Urine filter membrane photographed through a 4× microscope objective.
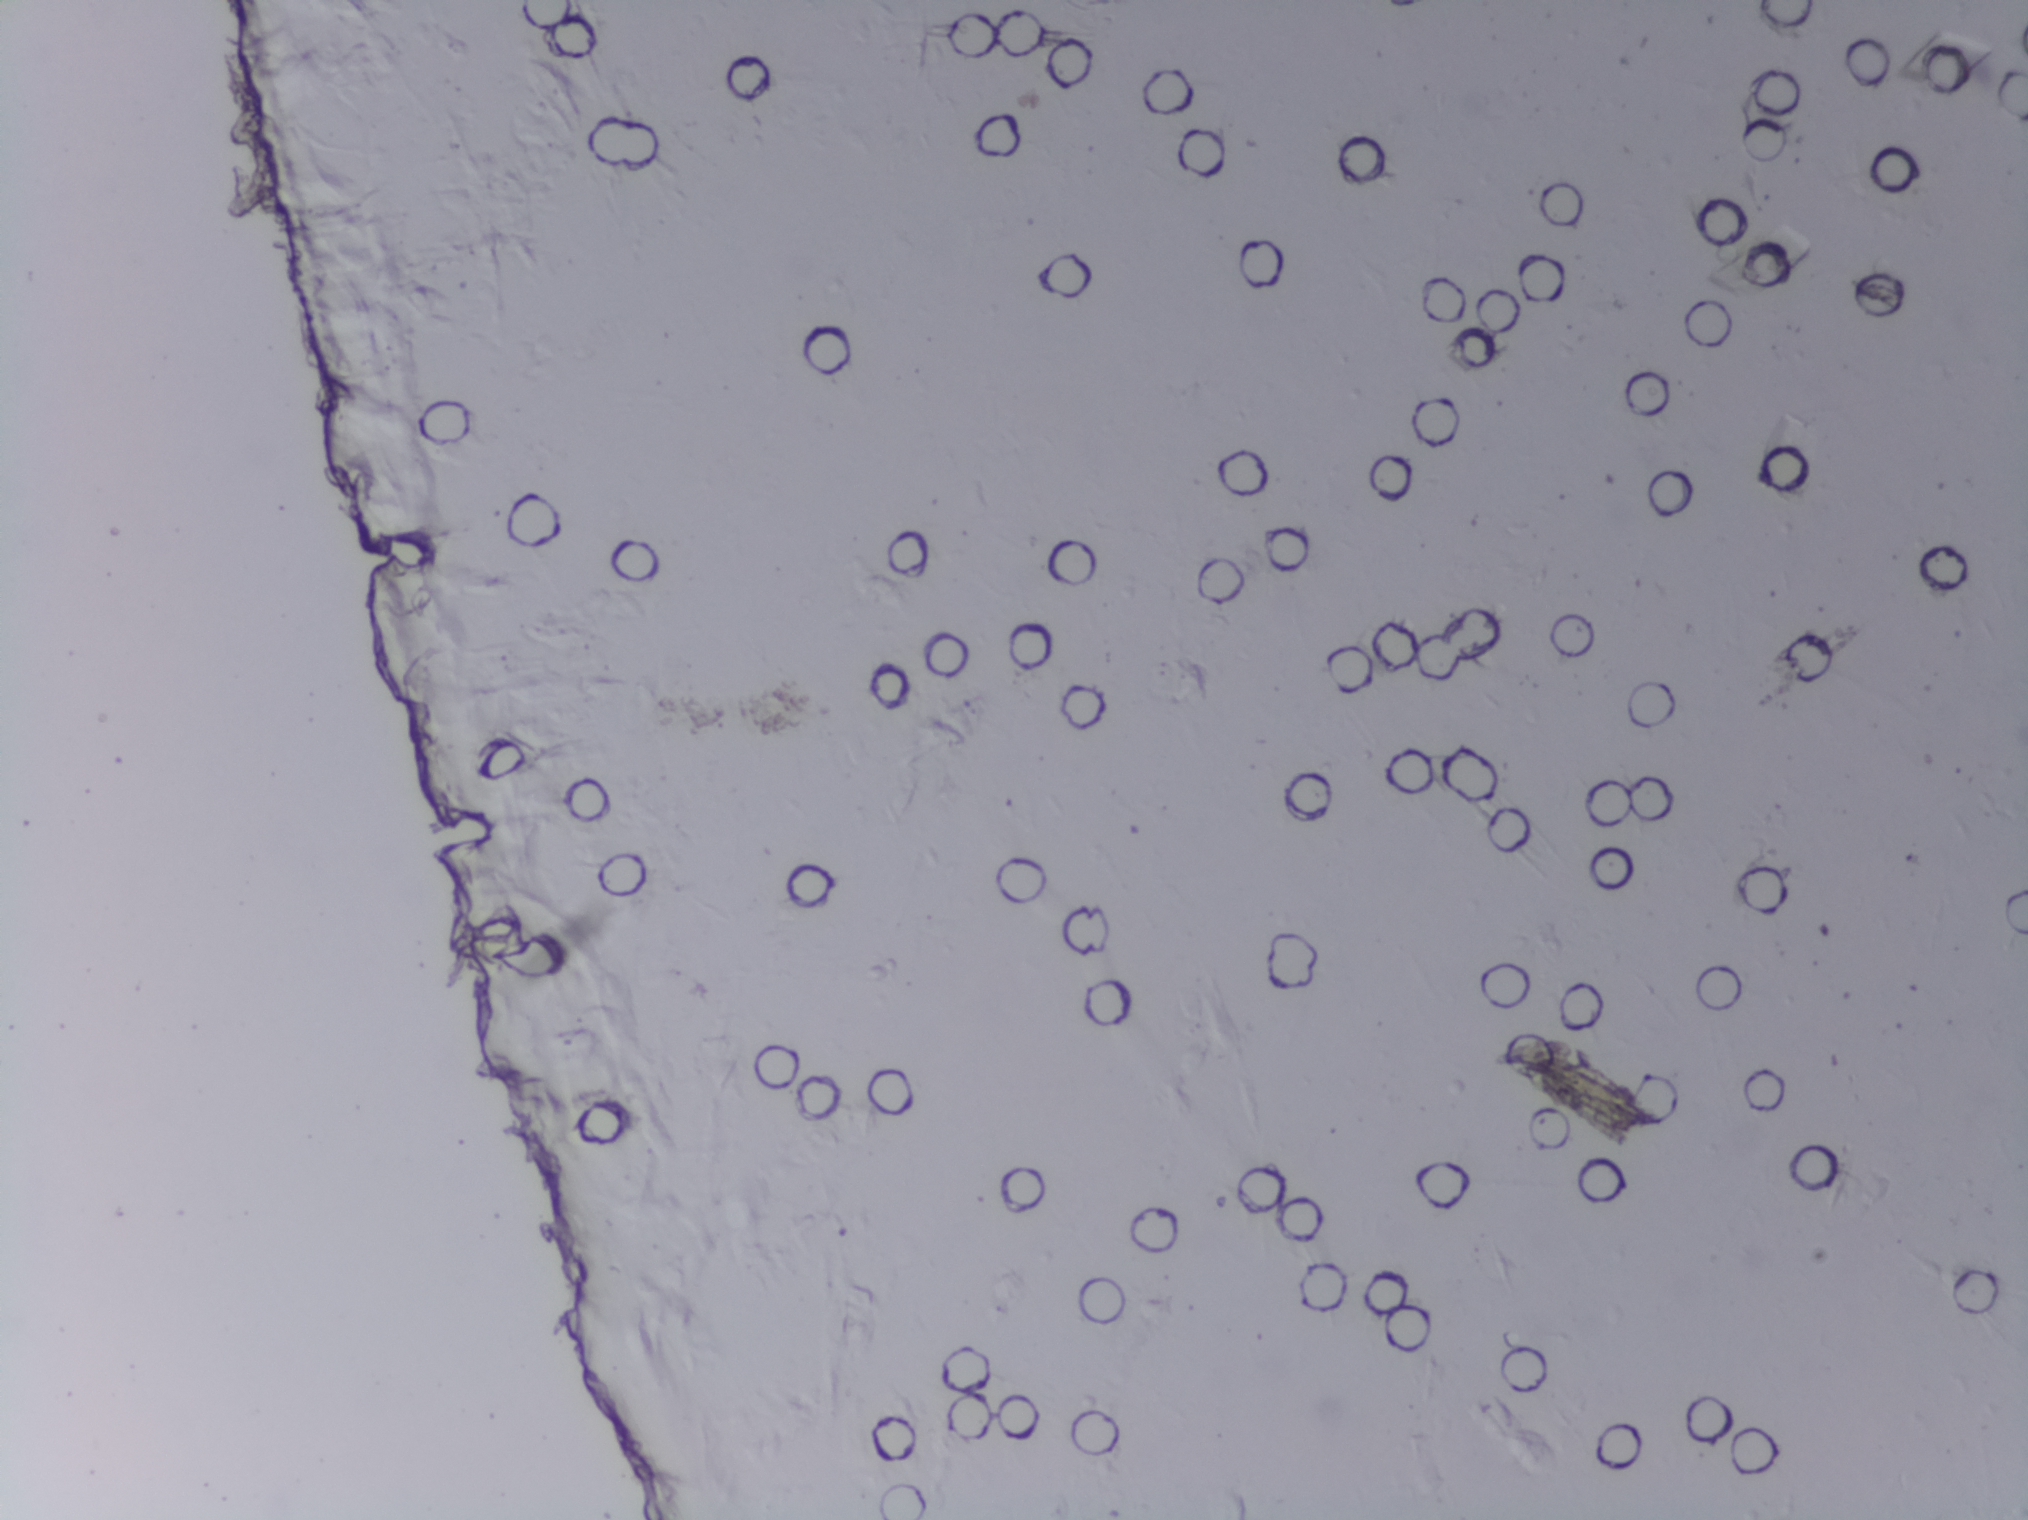
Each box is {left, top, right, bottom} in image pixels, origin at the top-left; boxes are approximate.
No area of this image was outlined as a Schistosoma egg.